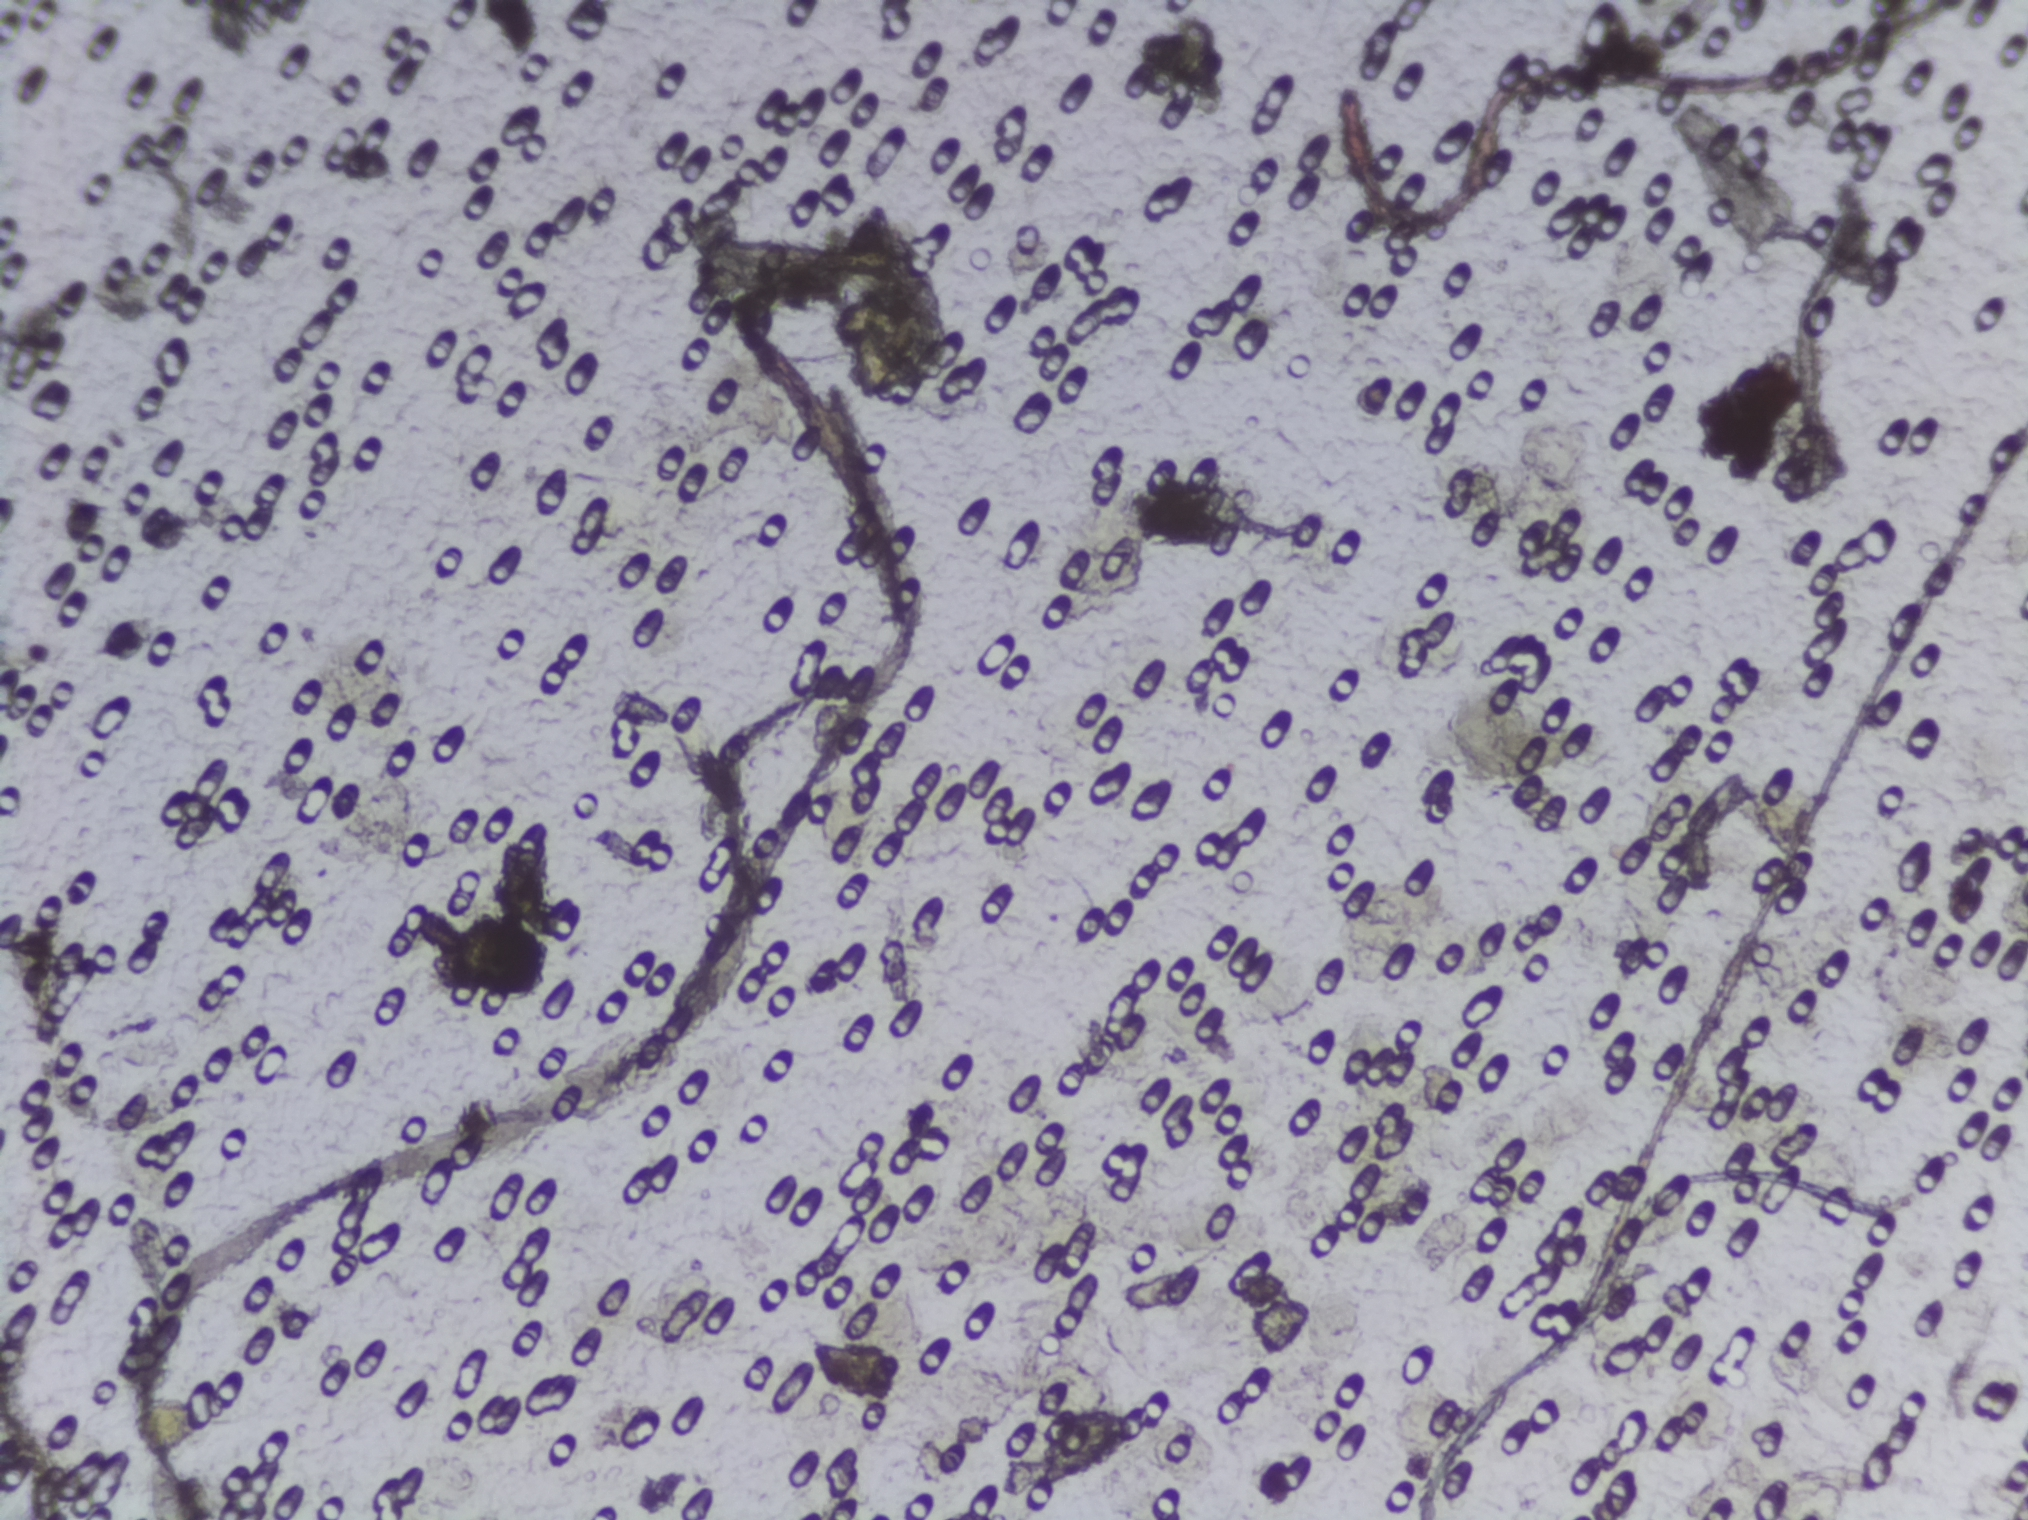
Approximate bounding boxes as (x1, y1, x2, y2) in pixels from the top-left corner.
The expert annotation outlines Schistosoma eggs at (829, 192, 962, 410). Marked pixels, not the box around them: about 0.7% of the image. A single outlined area may contain several eggs.
Microscope photograph (4× objective) of a membrane that a urine sample was filtered through.